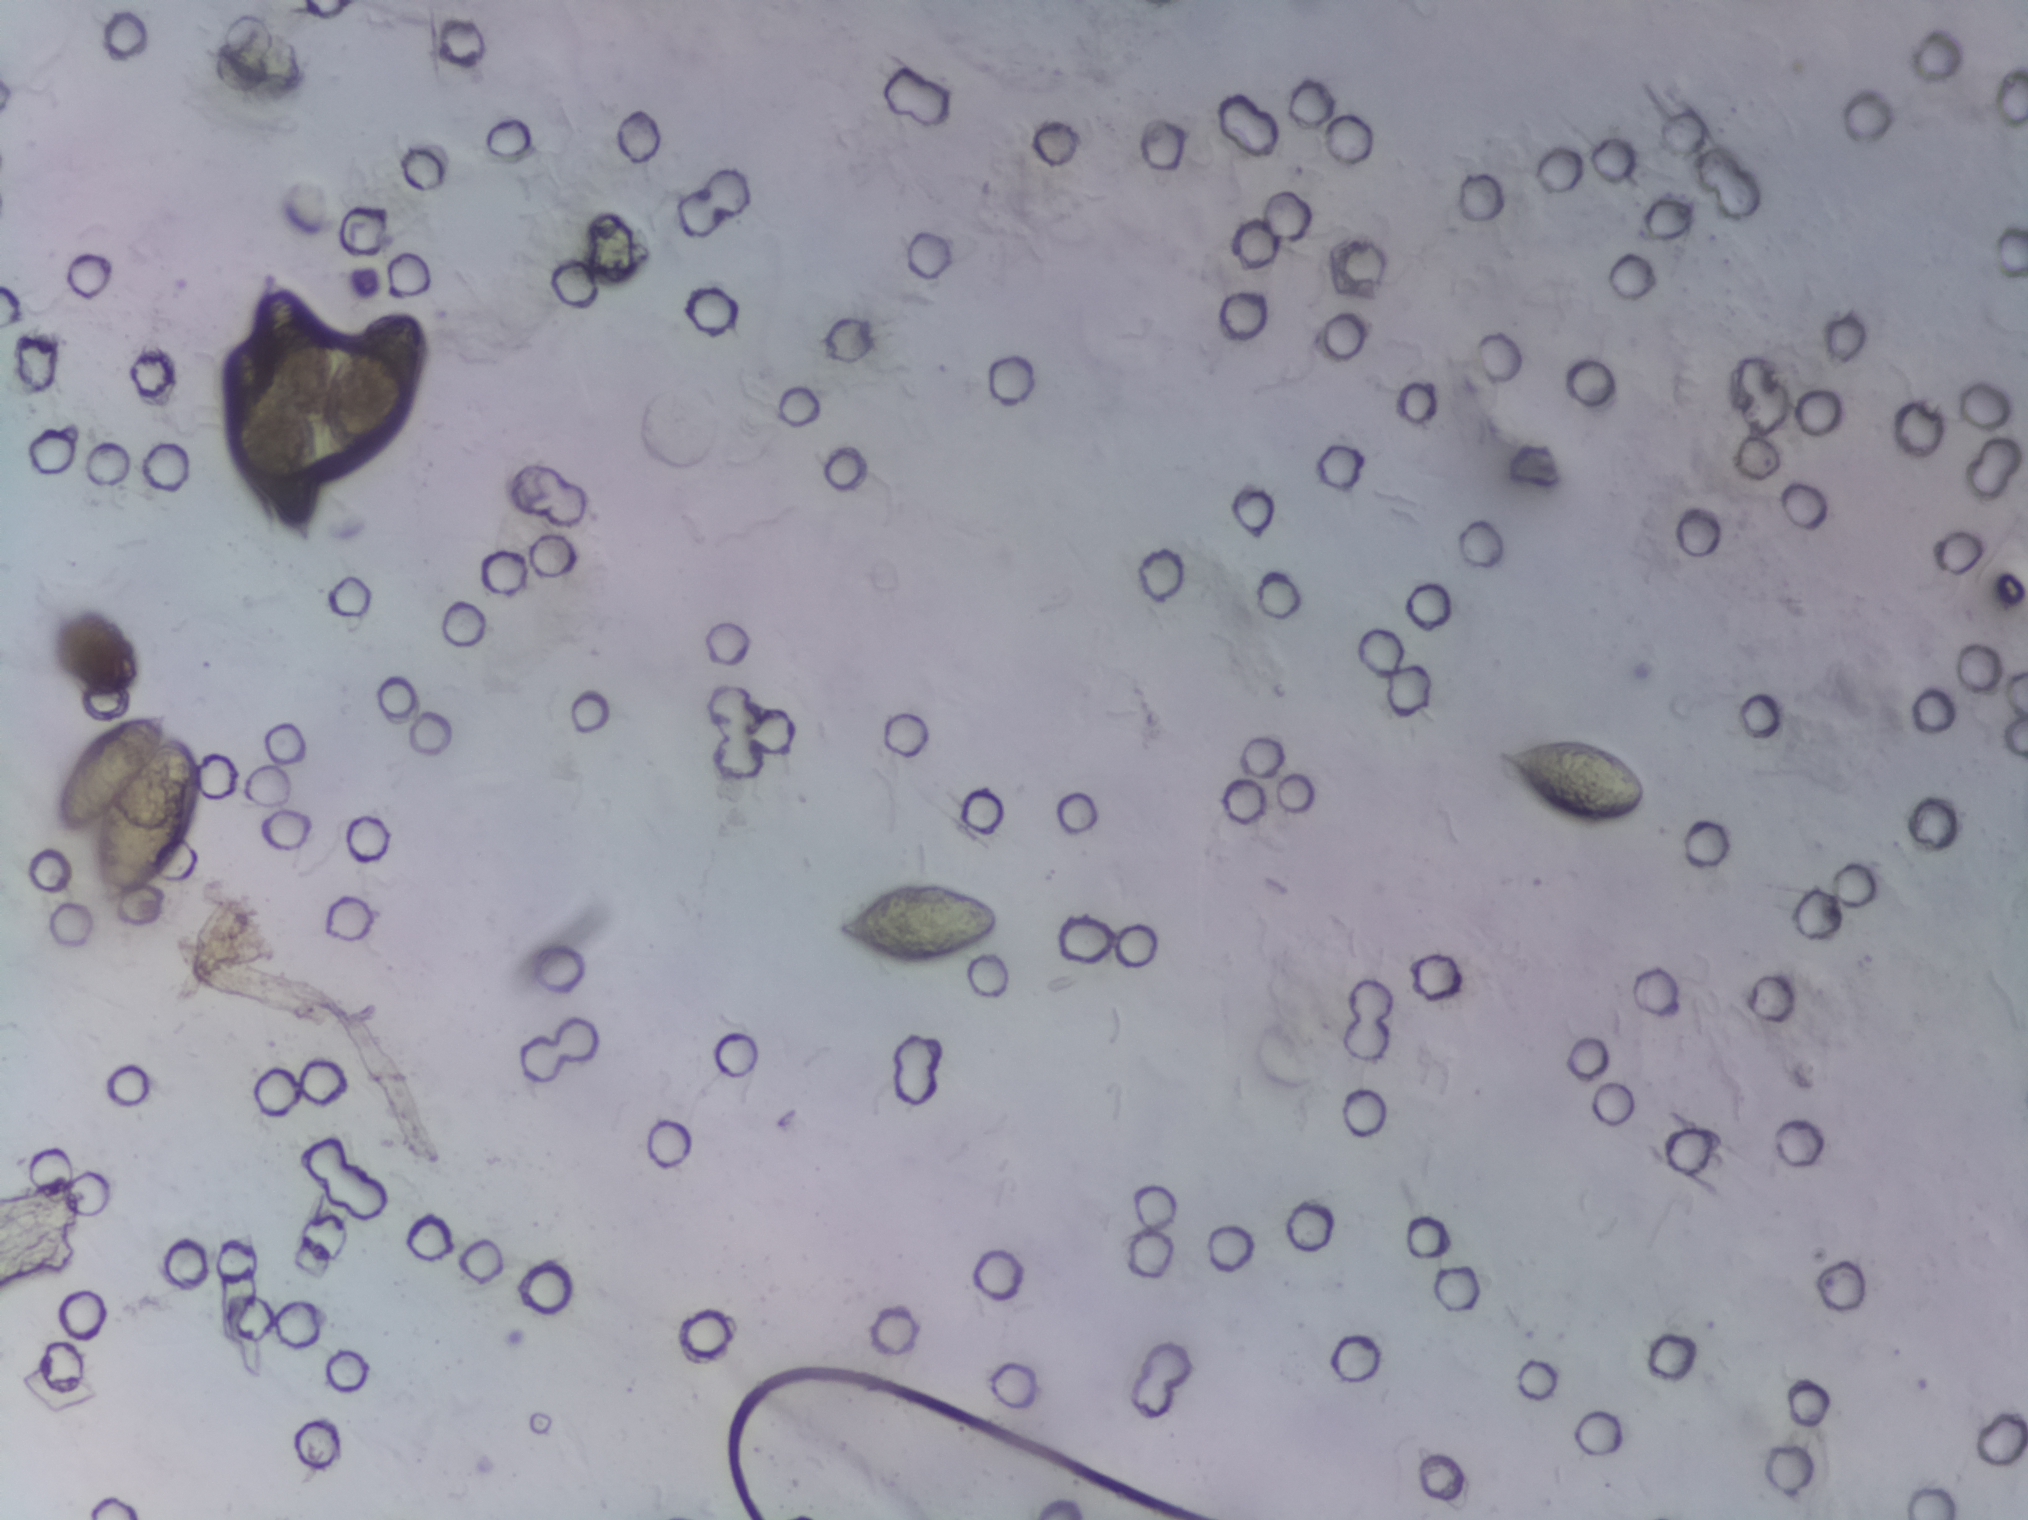
Photomicrograph of a urine filtration membrane, 4× objective.
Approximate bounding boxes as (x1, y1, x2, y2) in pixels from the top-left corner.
Schistosoma eggs are outlined in four areas of this image, listed from left to right: (52, 709, 205, 908); (218, 270, 431, 547); (829, 877, 1002, 969); (1493, 734, 1649, 834). The marked pixels themselves, not the boxes around them, cover about 2.5% of the image. Eggs that touch can end up inside the same outlined area.